Urine filter membrane photographed through a 4× microscope objective.
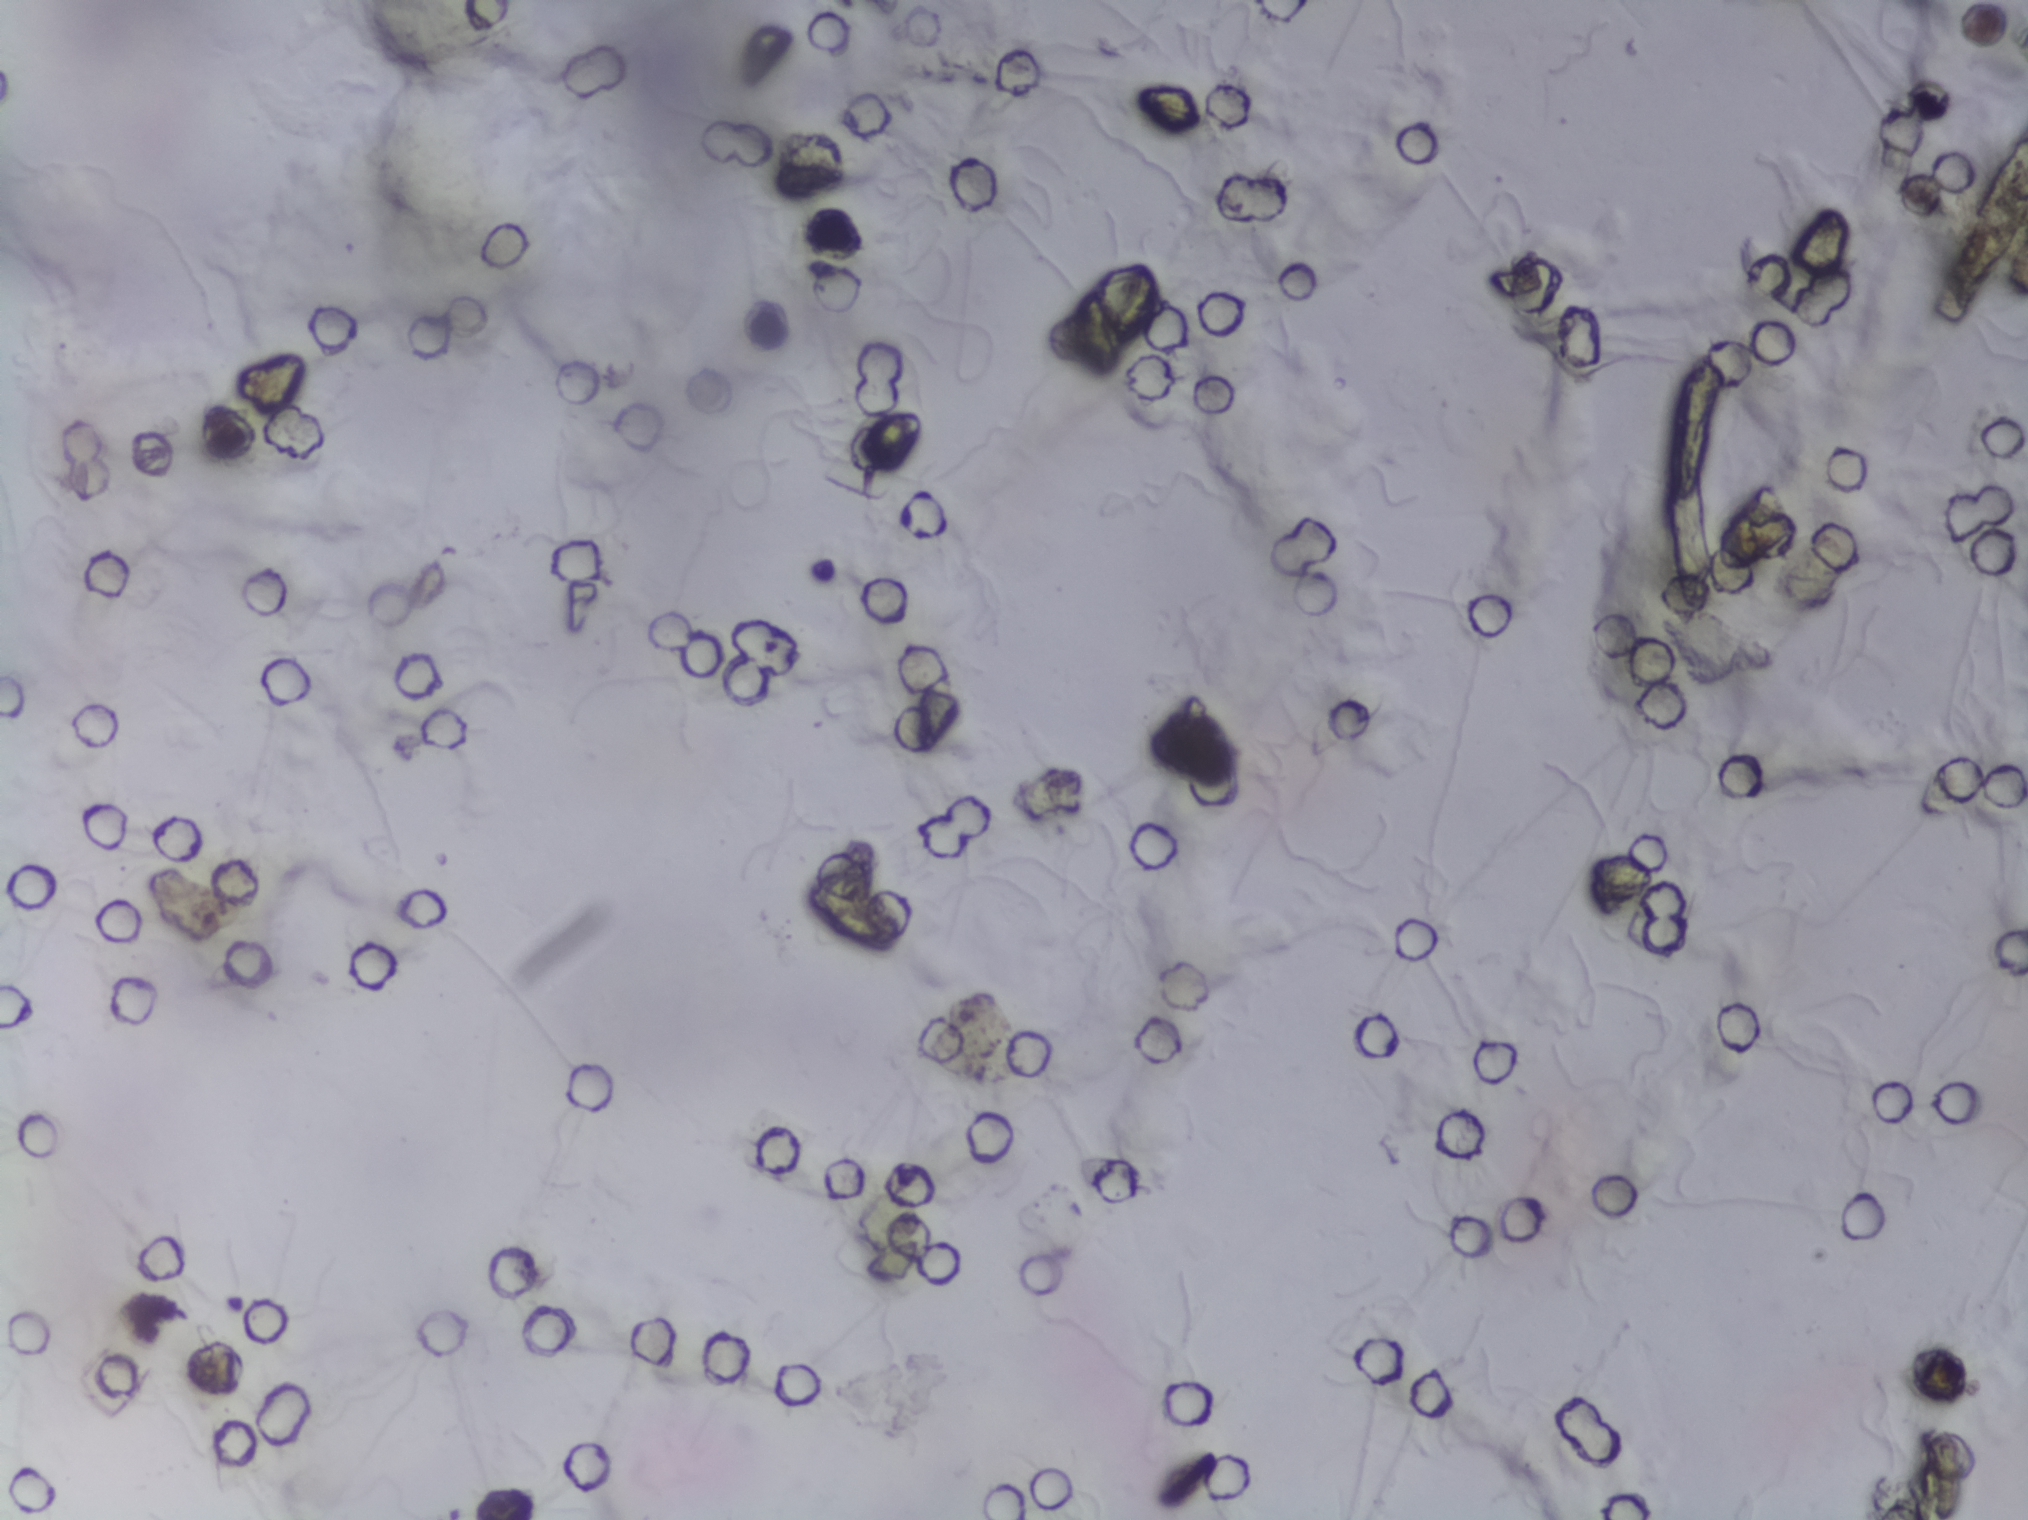
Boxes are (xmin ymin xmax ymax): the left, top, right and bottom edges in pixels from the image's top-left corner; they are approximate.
The expert annotation marks no Schistosoma egg in this field of view.